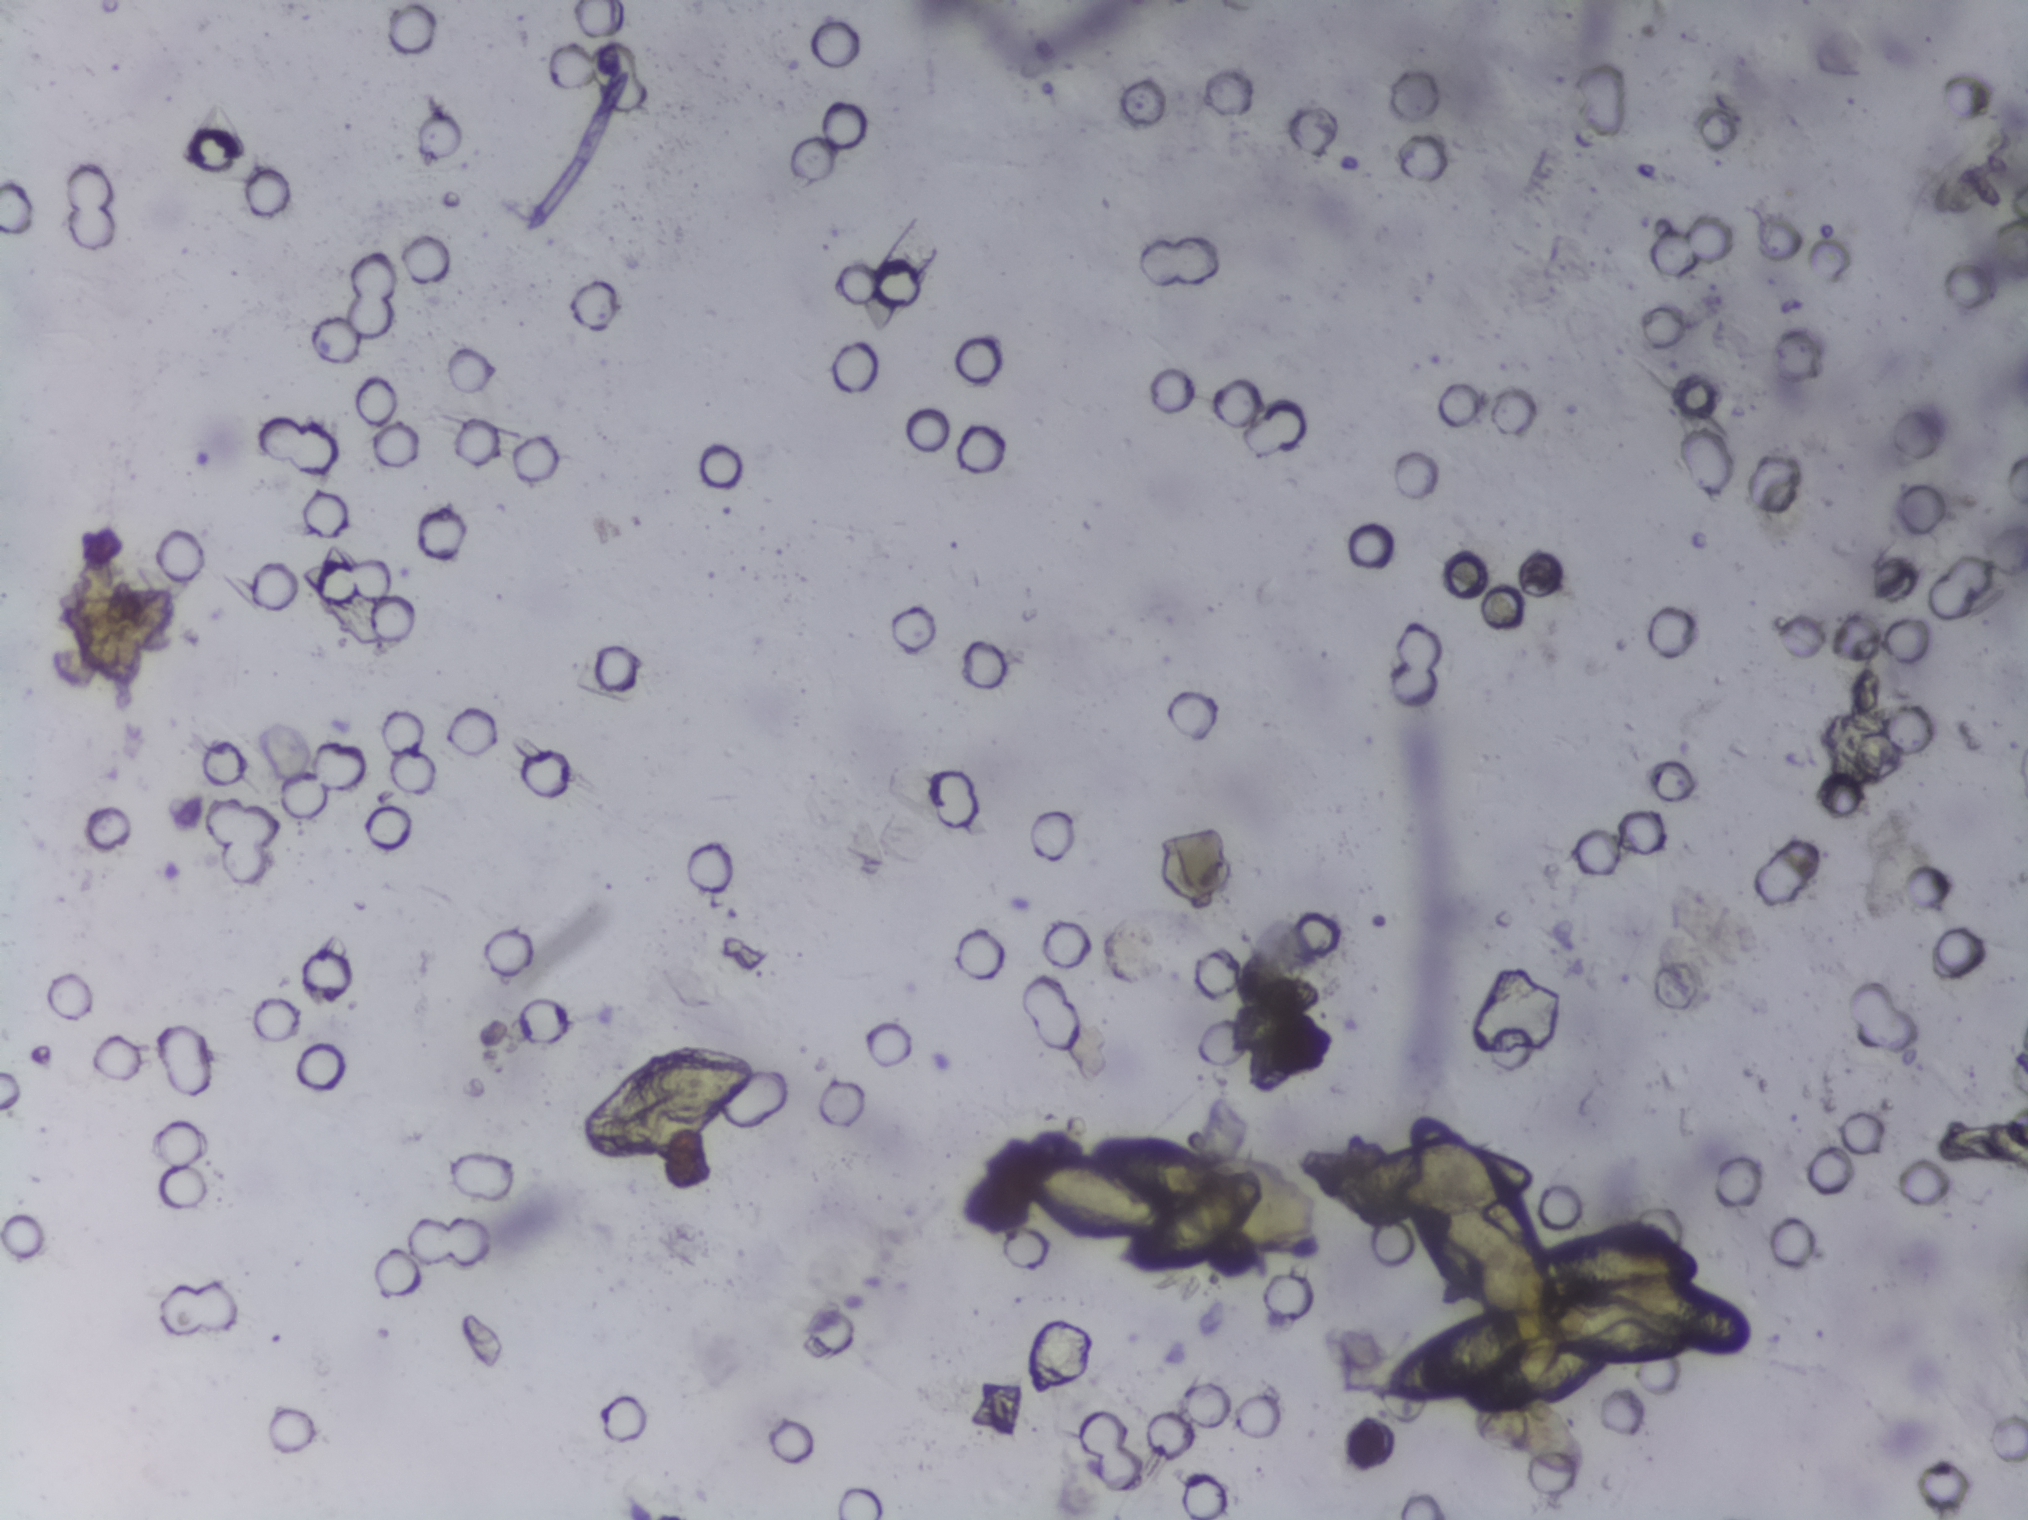
Microscope photograph (4× objective) of a membrane that a urine sample was filtered through. The field of view is about 1.5 mm × 1.1 mm.
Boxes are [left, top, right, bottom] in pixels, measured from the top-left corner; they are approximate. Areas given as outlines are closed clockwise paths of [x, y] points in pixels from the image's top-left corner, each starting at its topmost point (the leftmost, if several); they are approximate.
Schistosoma egg areas, outlined: box [583, 1040, 754, 1167]; box [1008, 1127, 1268, 1276]; outline [1430, 1102], [1485, 1143], [1540, 1168], [1541, 1181], [1528, 1201], [1547, 1240], [1580, 1225], [1639, 1220], [1700, 1245], [1700, 1274], [1750, 1308], [1755, 1341], [1748, 1351], [1717, 1359], [1694, 1350], [1648, 1367], [1606, 1366], [1558, 1396], [1504, 1409], [1462, 1406], [1455, 1391], [1395, 1402], [1368, 1398], [1393, 1361], [1470, 1317], [1416, 1271], [1404, 1234], [1361, 1221], [1331, 1190], [1338, 1171], [1395, 1149], [1406, 1122] (eggs clustered together). A single outlined area may contain several eggs.